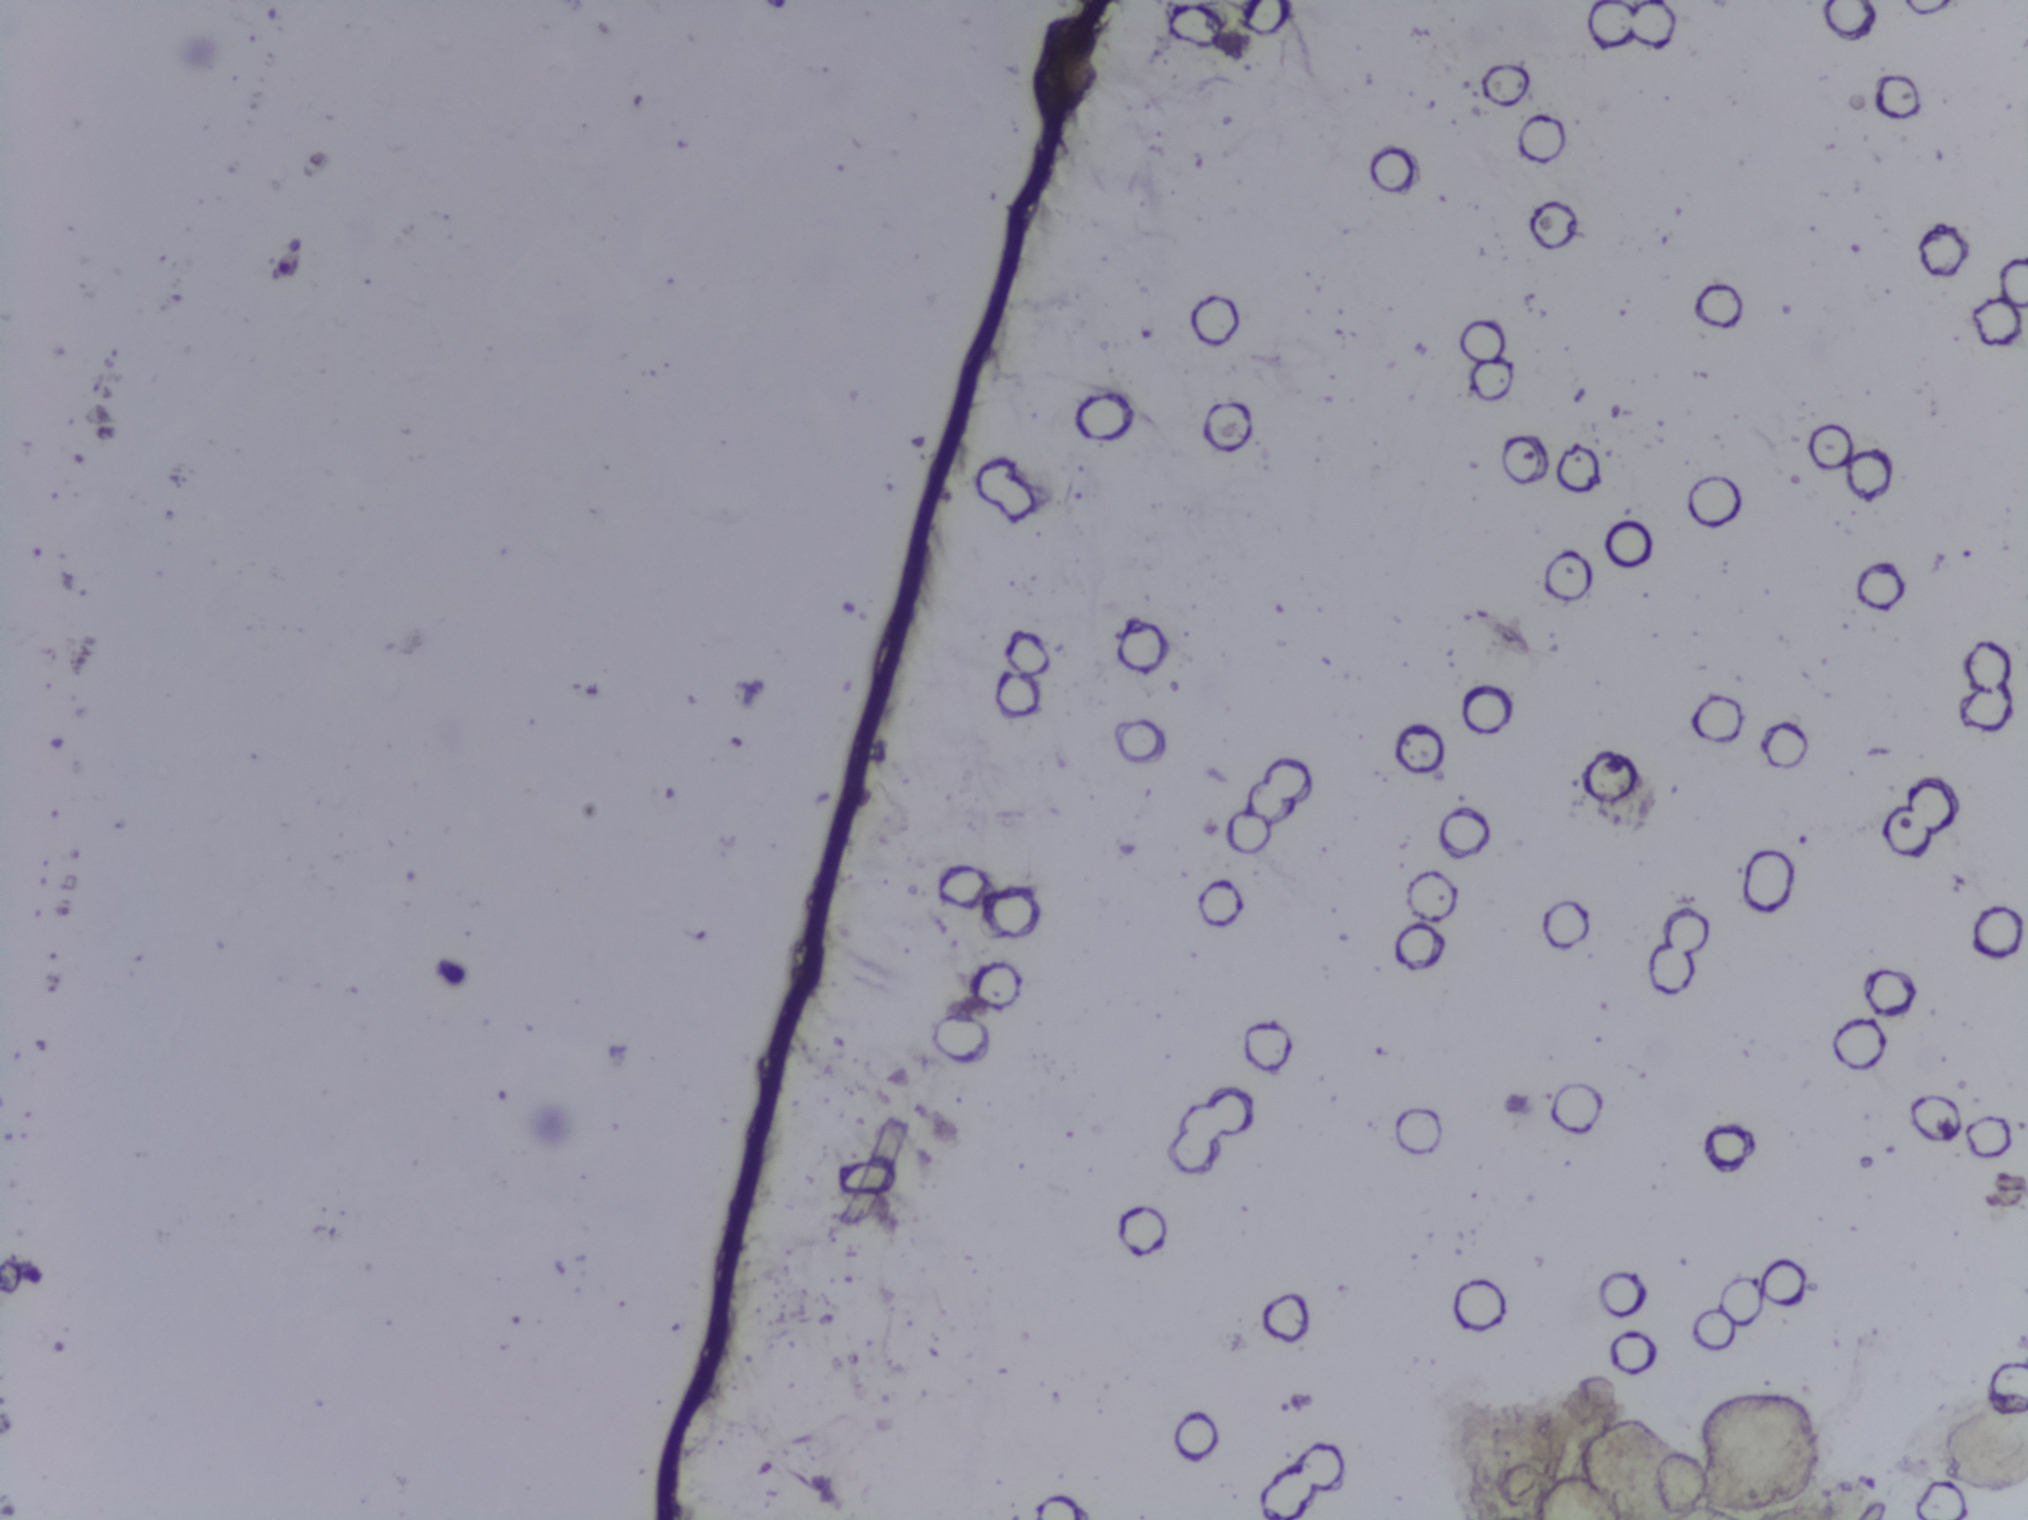
Urine filter membrane photographed through a 4× microscope objective. Field of view: about 1.5 mm wide and 1.1 mm high.
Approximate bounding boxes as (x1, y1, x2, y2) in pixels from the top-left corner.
No area of this image was outlined as a Schistosoma egg.